Urine filter membrane photographed through a 4× microscope objective.
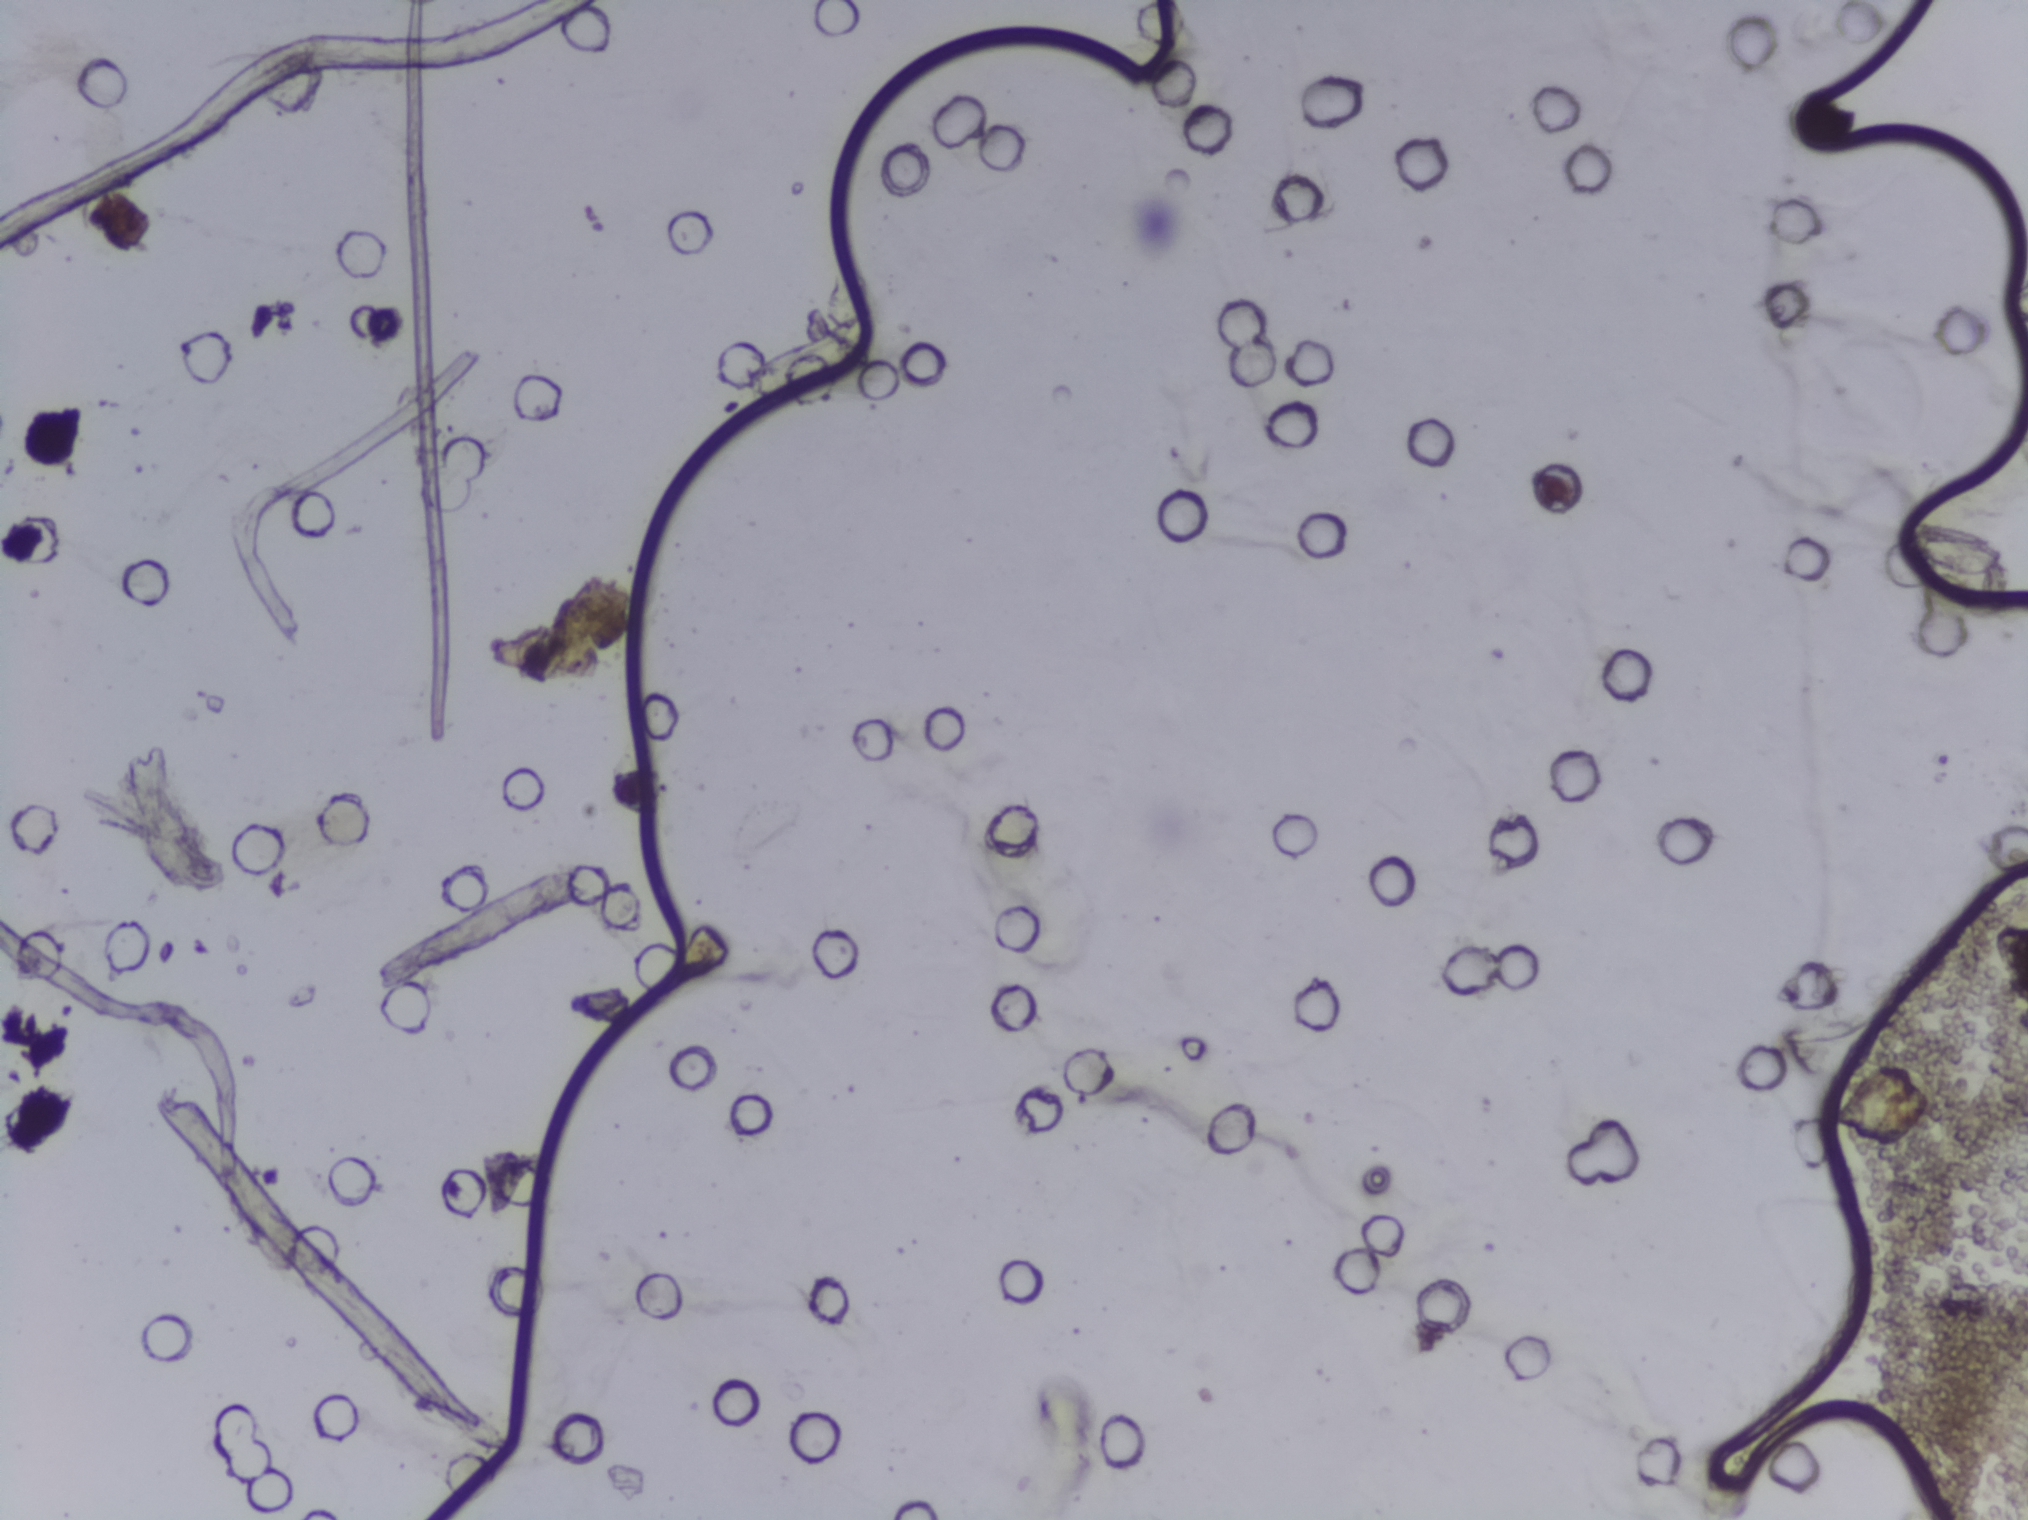
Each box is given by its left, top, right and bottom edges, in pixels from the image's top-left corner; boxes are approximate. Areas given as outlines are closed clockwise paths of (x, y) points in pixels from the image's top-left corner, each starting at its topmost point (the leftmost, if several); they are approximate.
No area of this image was outlined as a Schistosoma egg.